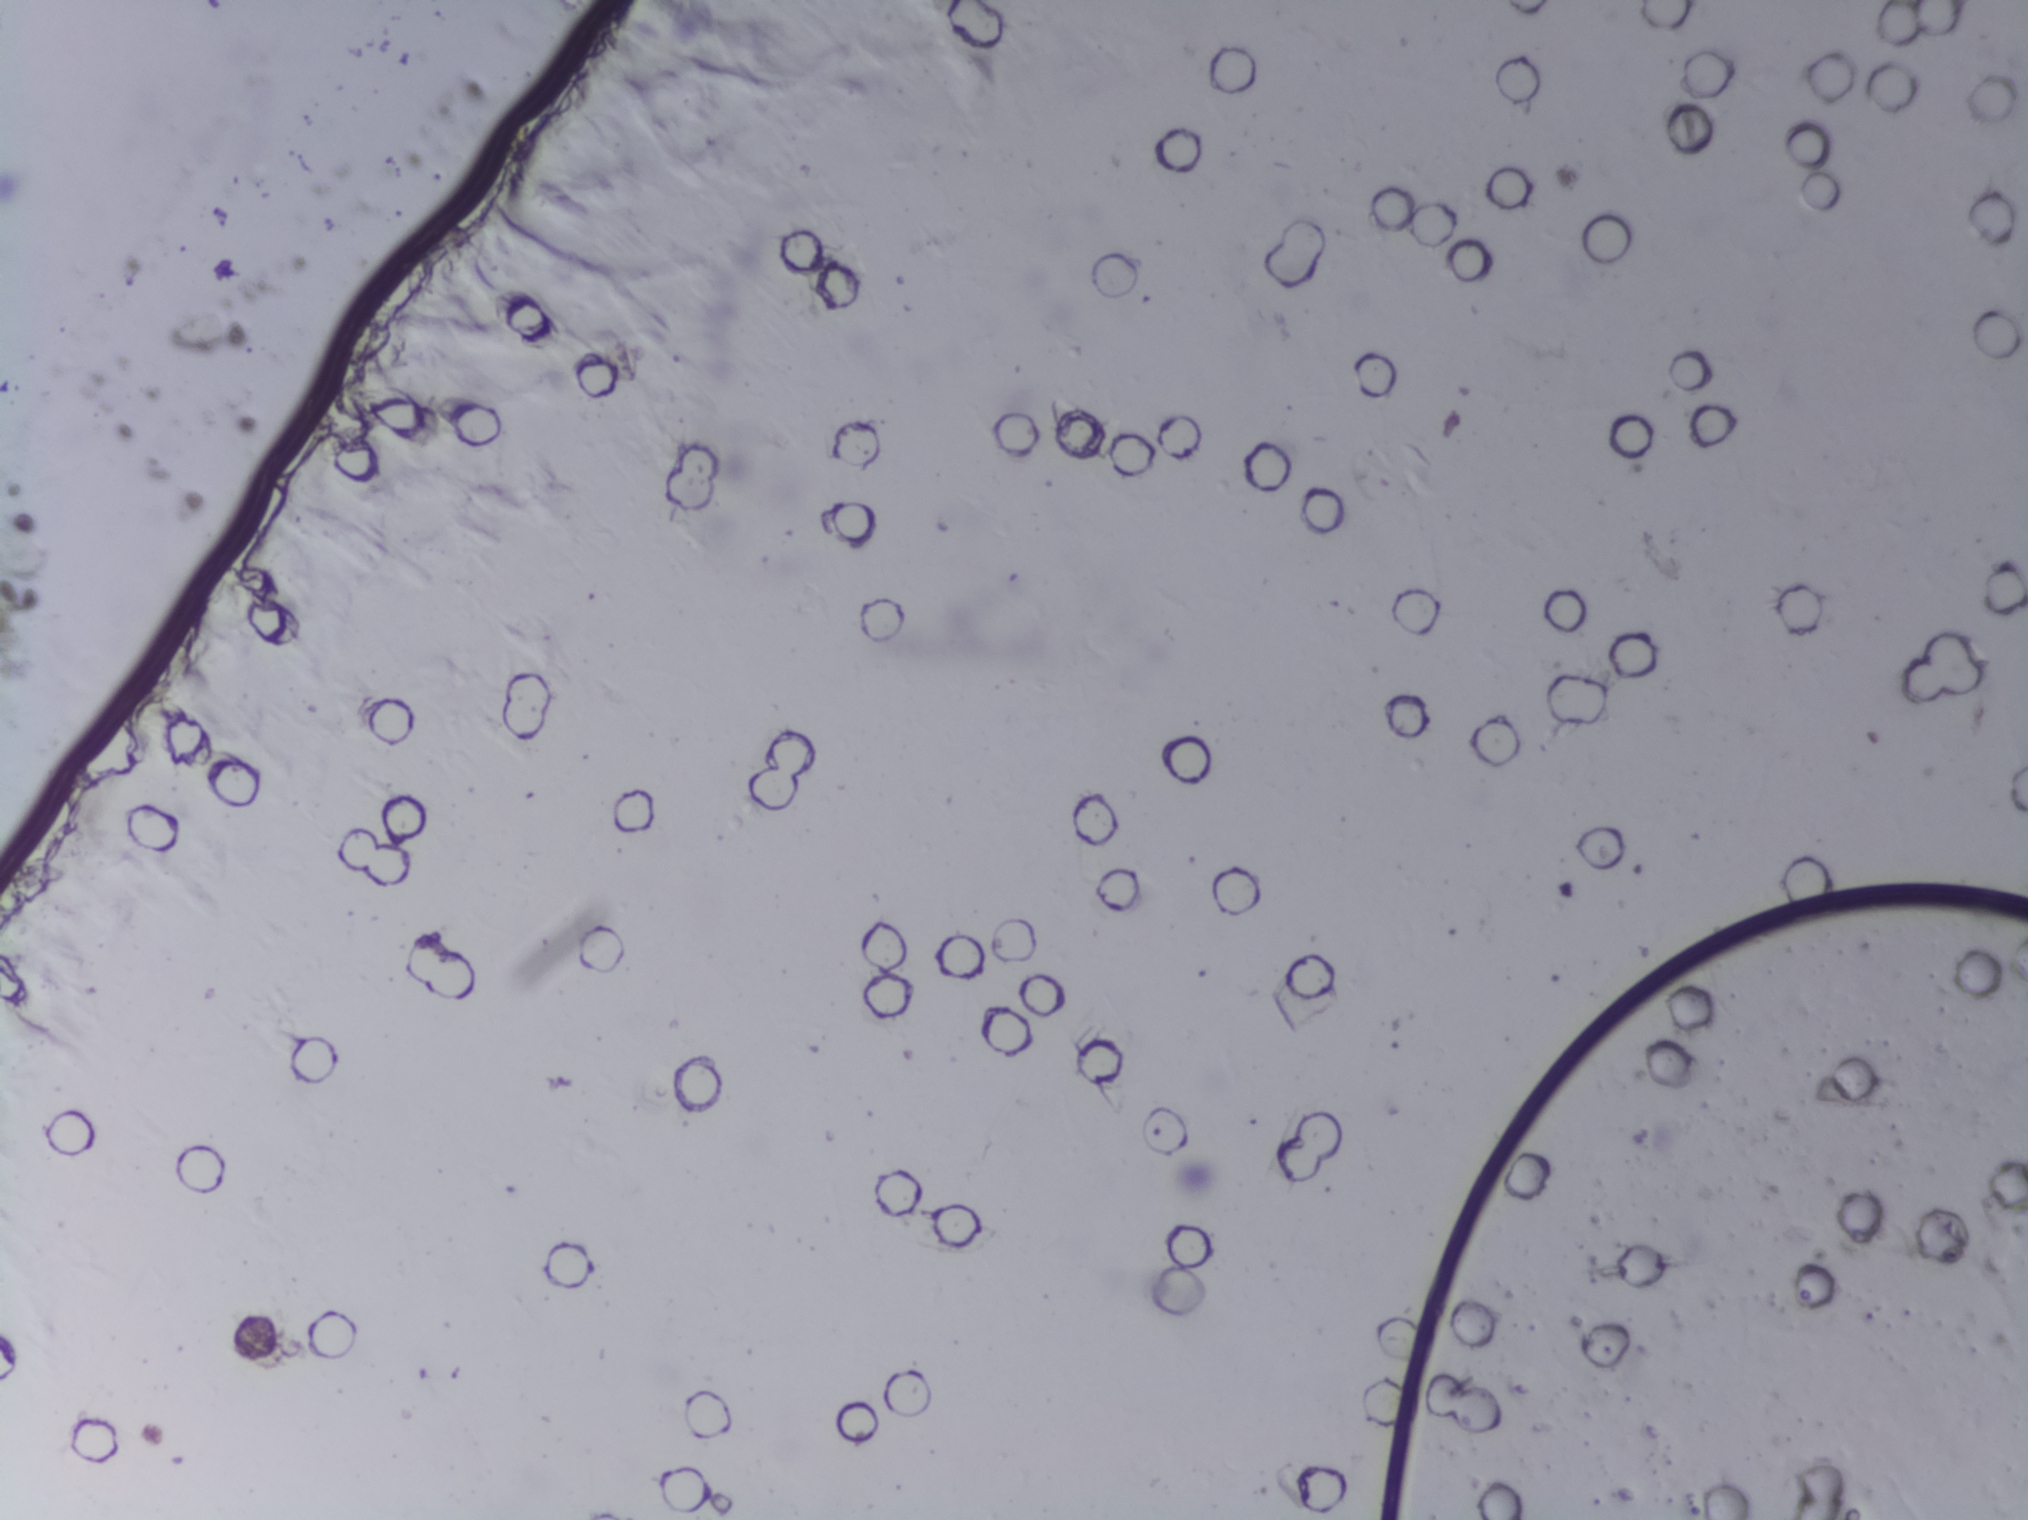
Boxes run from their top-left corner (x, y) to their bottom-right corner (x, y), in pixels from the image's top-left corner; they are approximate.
The expert annotation marks no Schistosoma egg in this field of view.
Urine filter membrane photographed through a 4× microscope objective. Field of view: about 1.5 mm wide and 1.1 mm high.